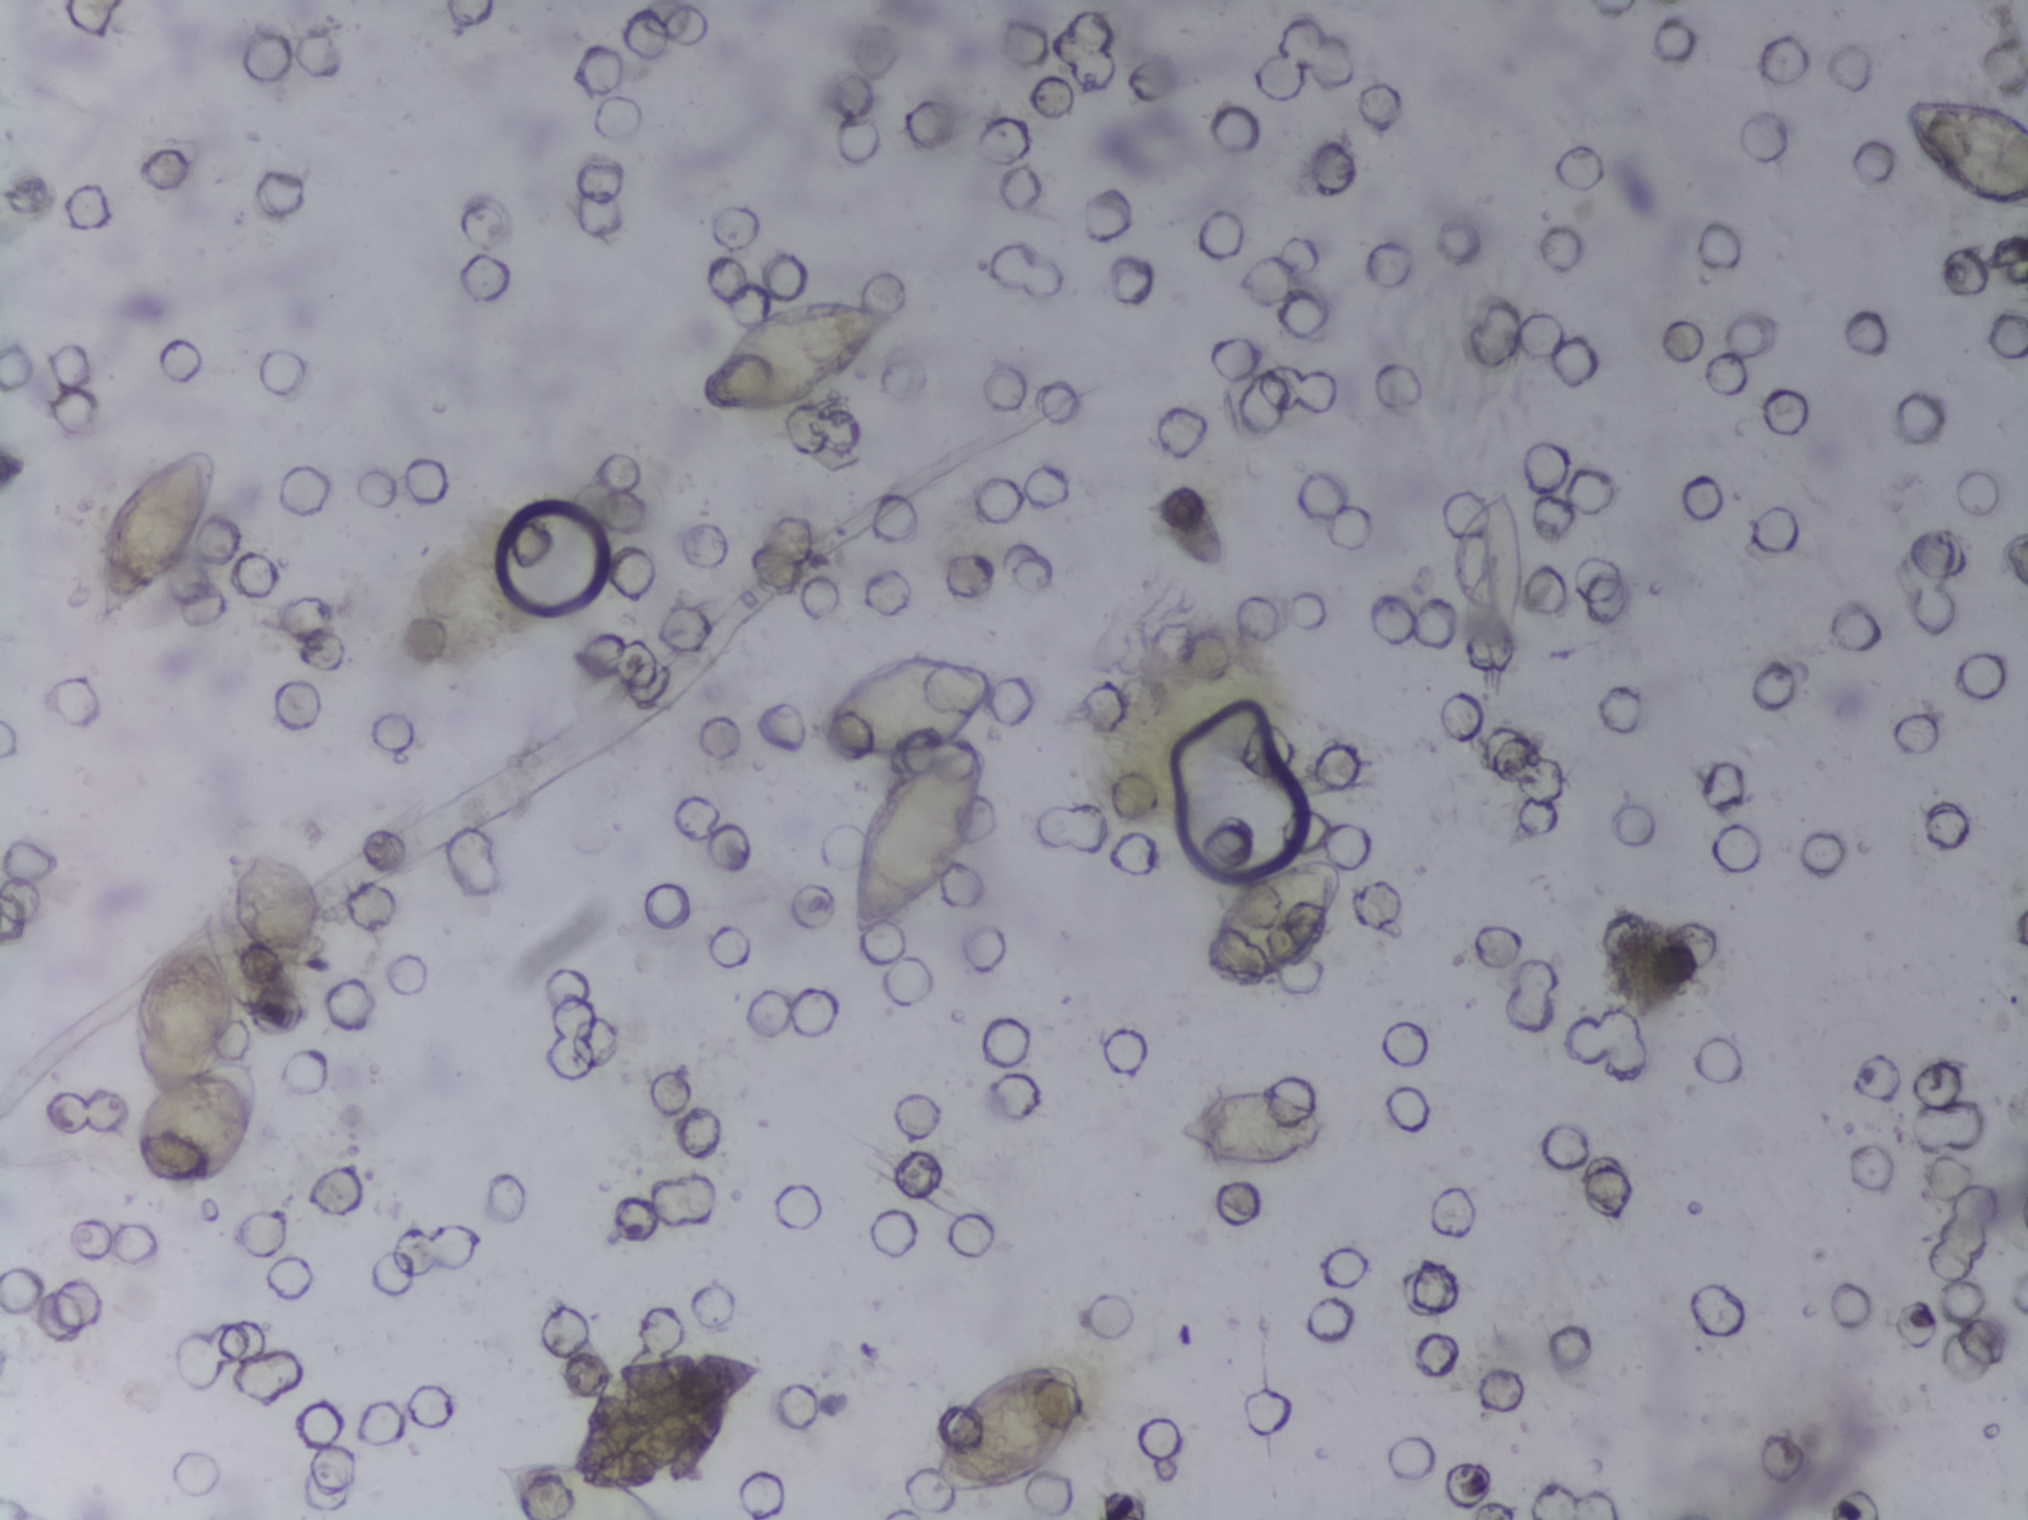
Urine filter membrane photographed through a 4× microscope objective.
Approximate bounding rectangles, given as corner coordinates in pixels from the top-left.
Schistosoma eggs are outlined in the expert annotation at (x1=88, y1=444, x2=218, y2=630); (x1=129, y1=897, x2=268, y2=1189); (x1=487, y1=1452, x2=668, y2=1519) (reaching the bottom edge of the frame); (x1=694, y1=293, x2=889, y2=420); (x1=798, y1=650, x2=997, y2=947); (x1=923, y1=1359, x2=1091, y2=1504); (x1=1173, y1=1085, x2=1328, y2=1172); (x1=1203, y1=854, x2=1348, y2=990); (x1=1451, y1=482, x2=1524, y2=619); (x1=1901, y1=91, x2=2027, y2=208) (reaching the right edge of the frame) (left to right). Eggs that touch can end up inside the same outlined area.